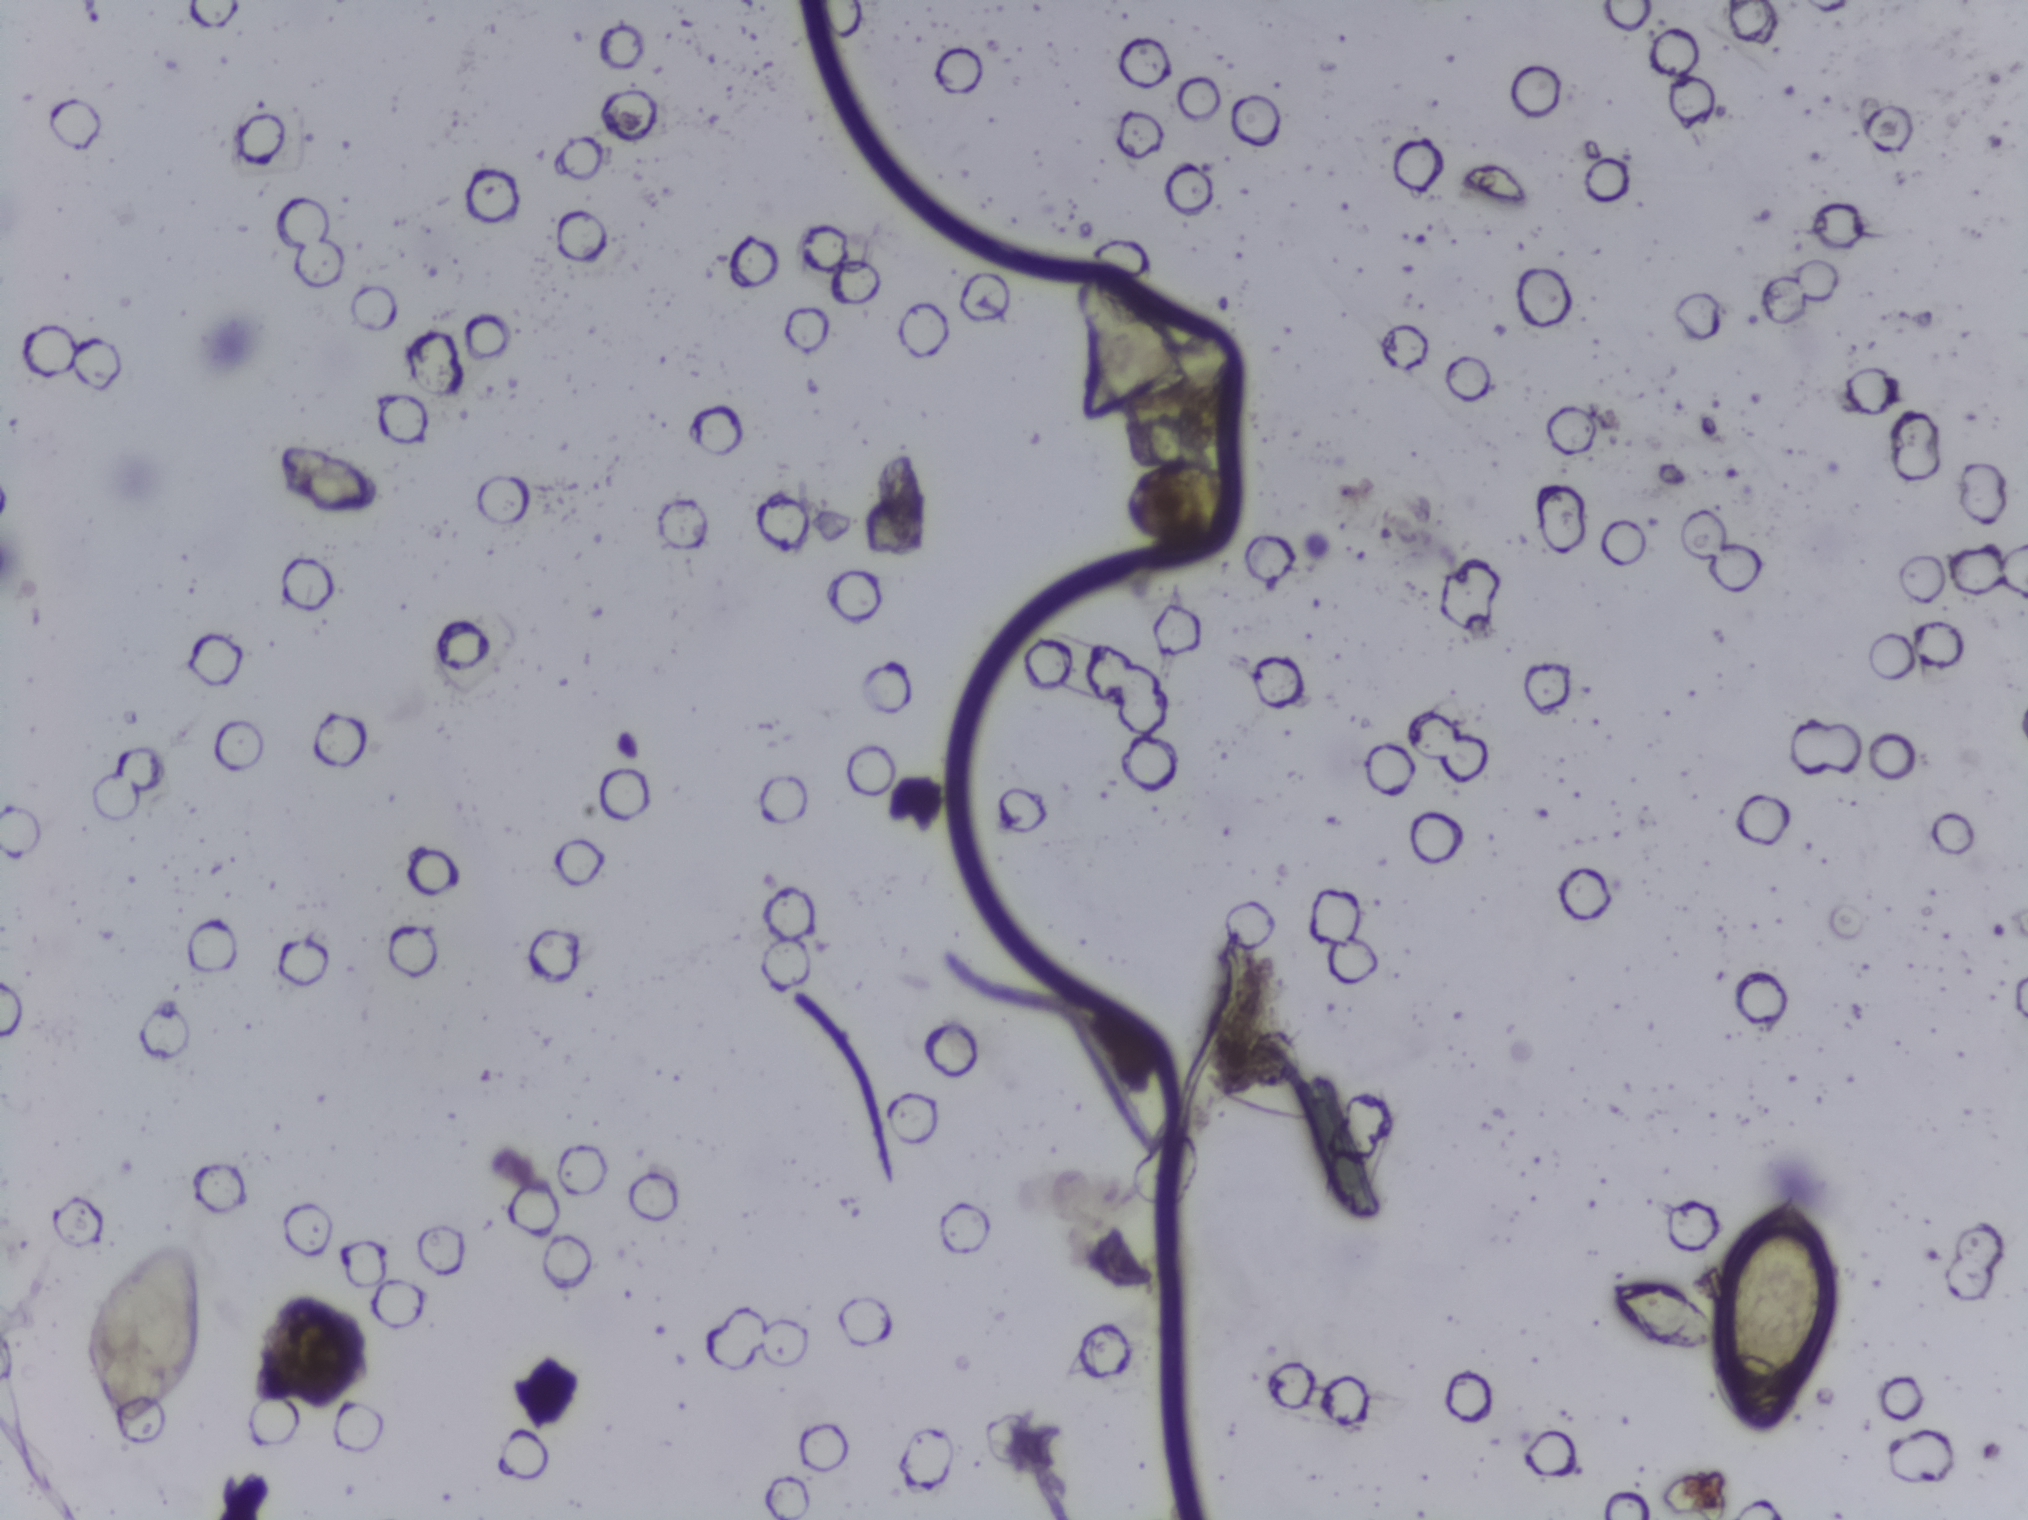
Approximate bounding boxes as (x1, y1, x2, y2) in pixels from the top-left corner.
Schistosoma eggs are outlined in two areas of this image, listed from left to right: (79, 1230, 205, 1452) and (1710, 1196, 1846, 1461). Marked pixels, not the boxes around them: about 1.5% of the image. A single outlined area may contain several eggs.
Urine filtration membrane under a 4× objective, photographed by an automated digital microscope.